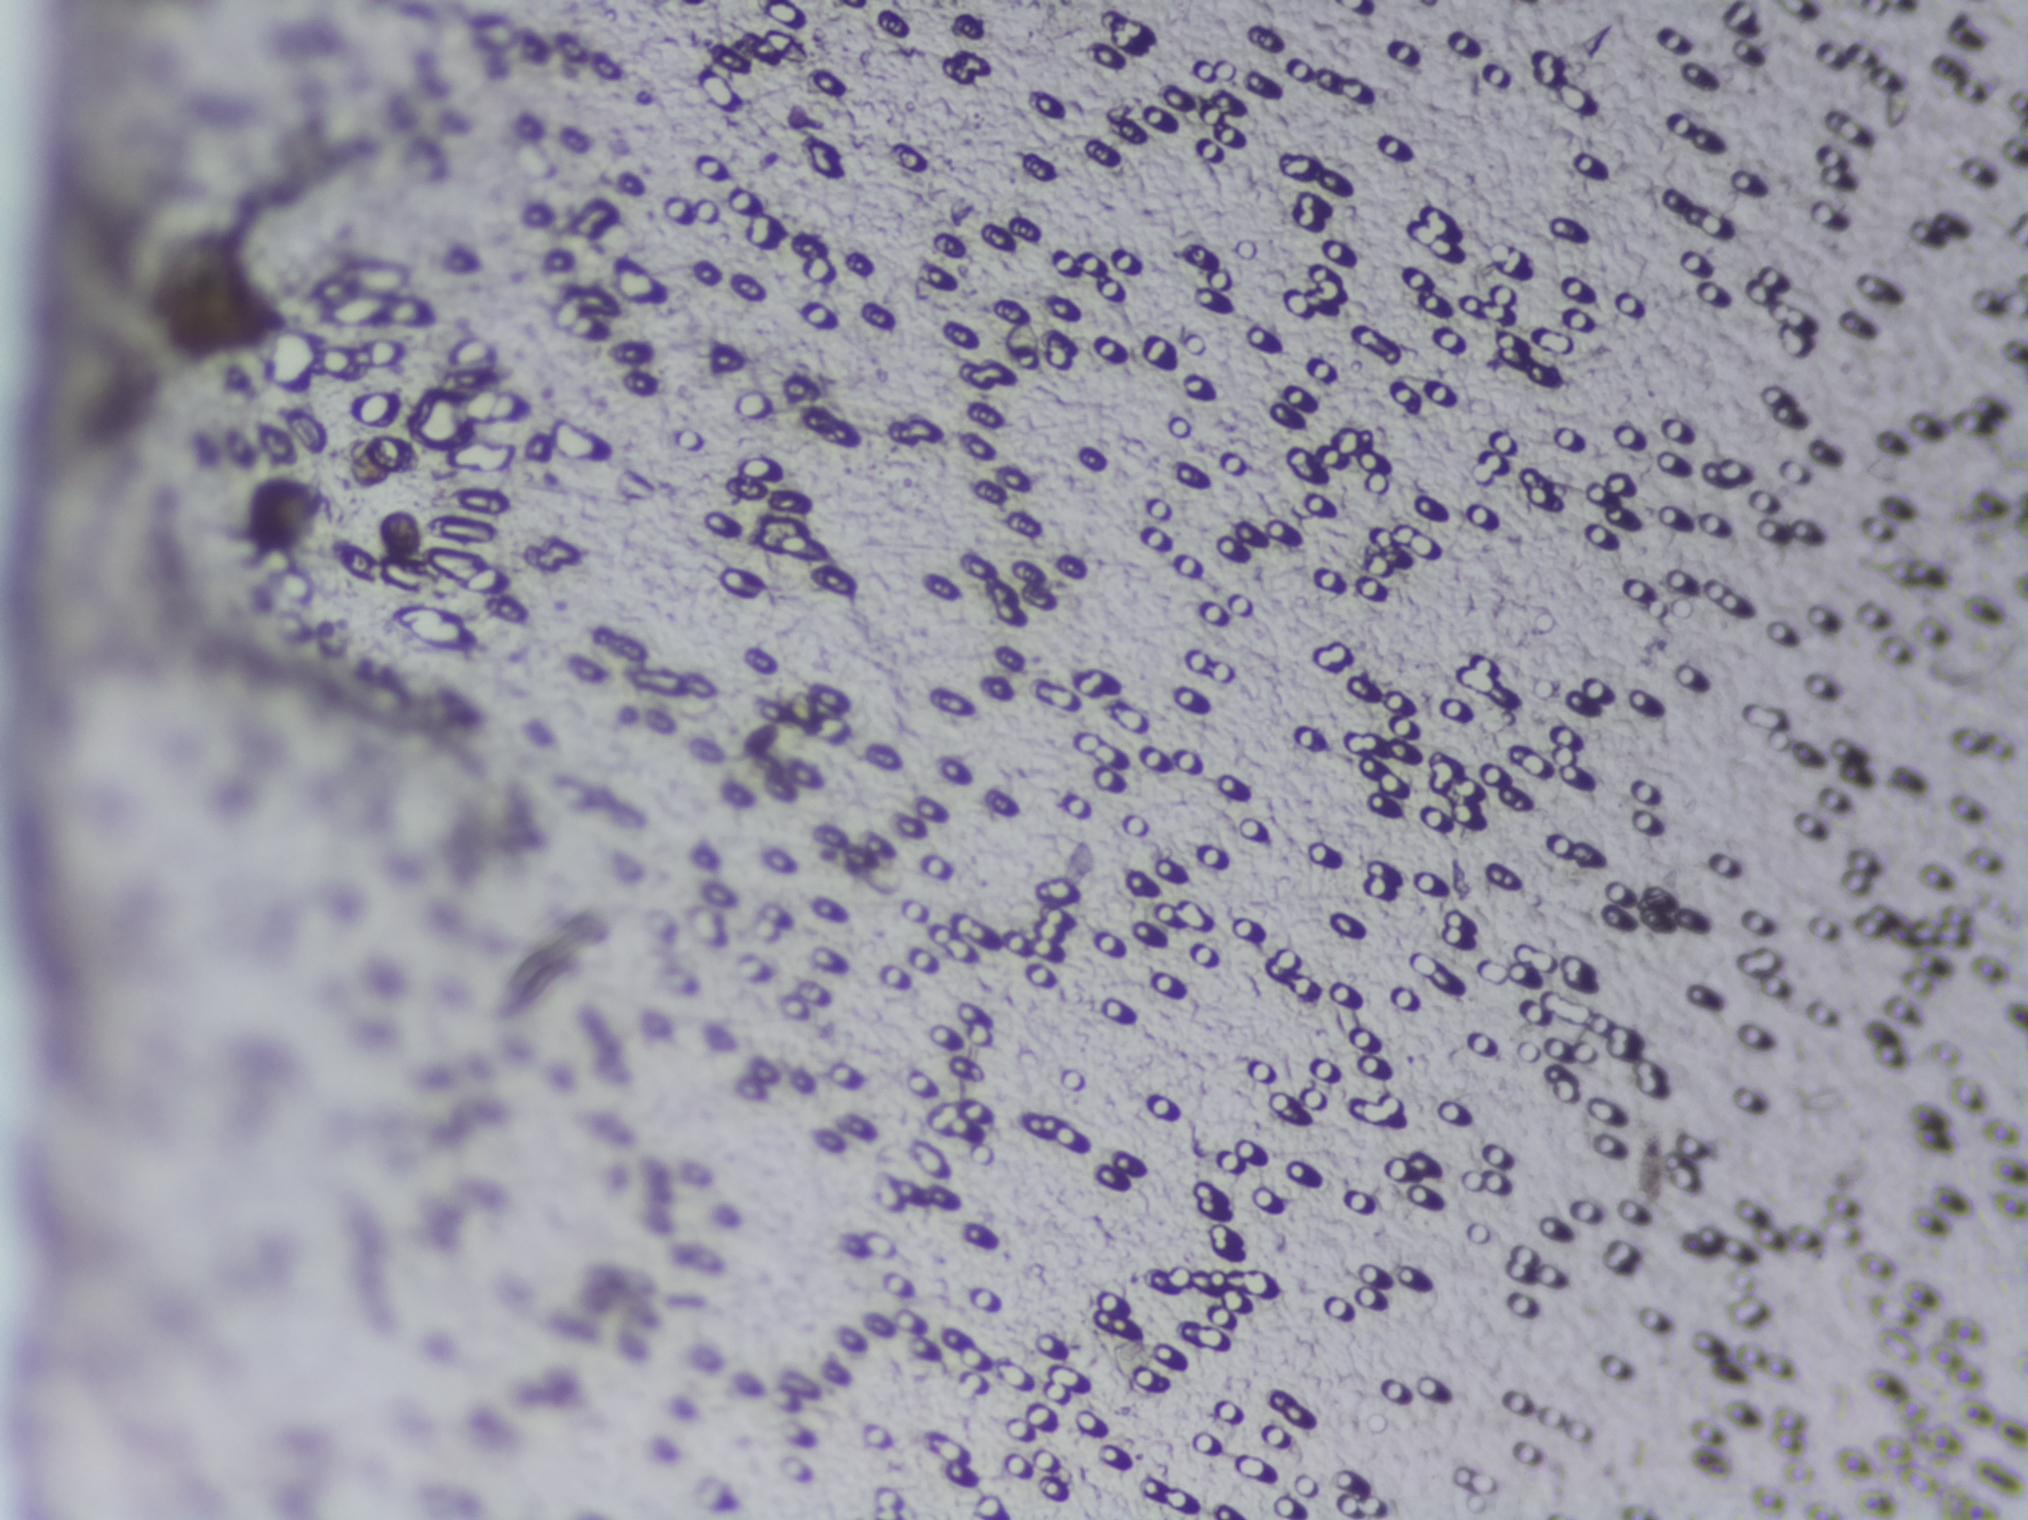
Microscope photograph (4× objective) of a membrane that a urine sample was filtered through. The image covers about 1.5 × 1.1 mm of the membrane.
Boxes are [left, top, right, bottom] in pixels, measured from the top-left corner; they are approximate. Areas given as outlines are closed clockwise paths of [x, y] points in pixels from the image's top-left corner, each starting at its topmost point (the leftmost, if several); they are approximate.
No area of this image was outlined as a Schistosoma egg.